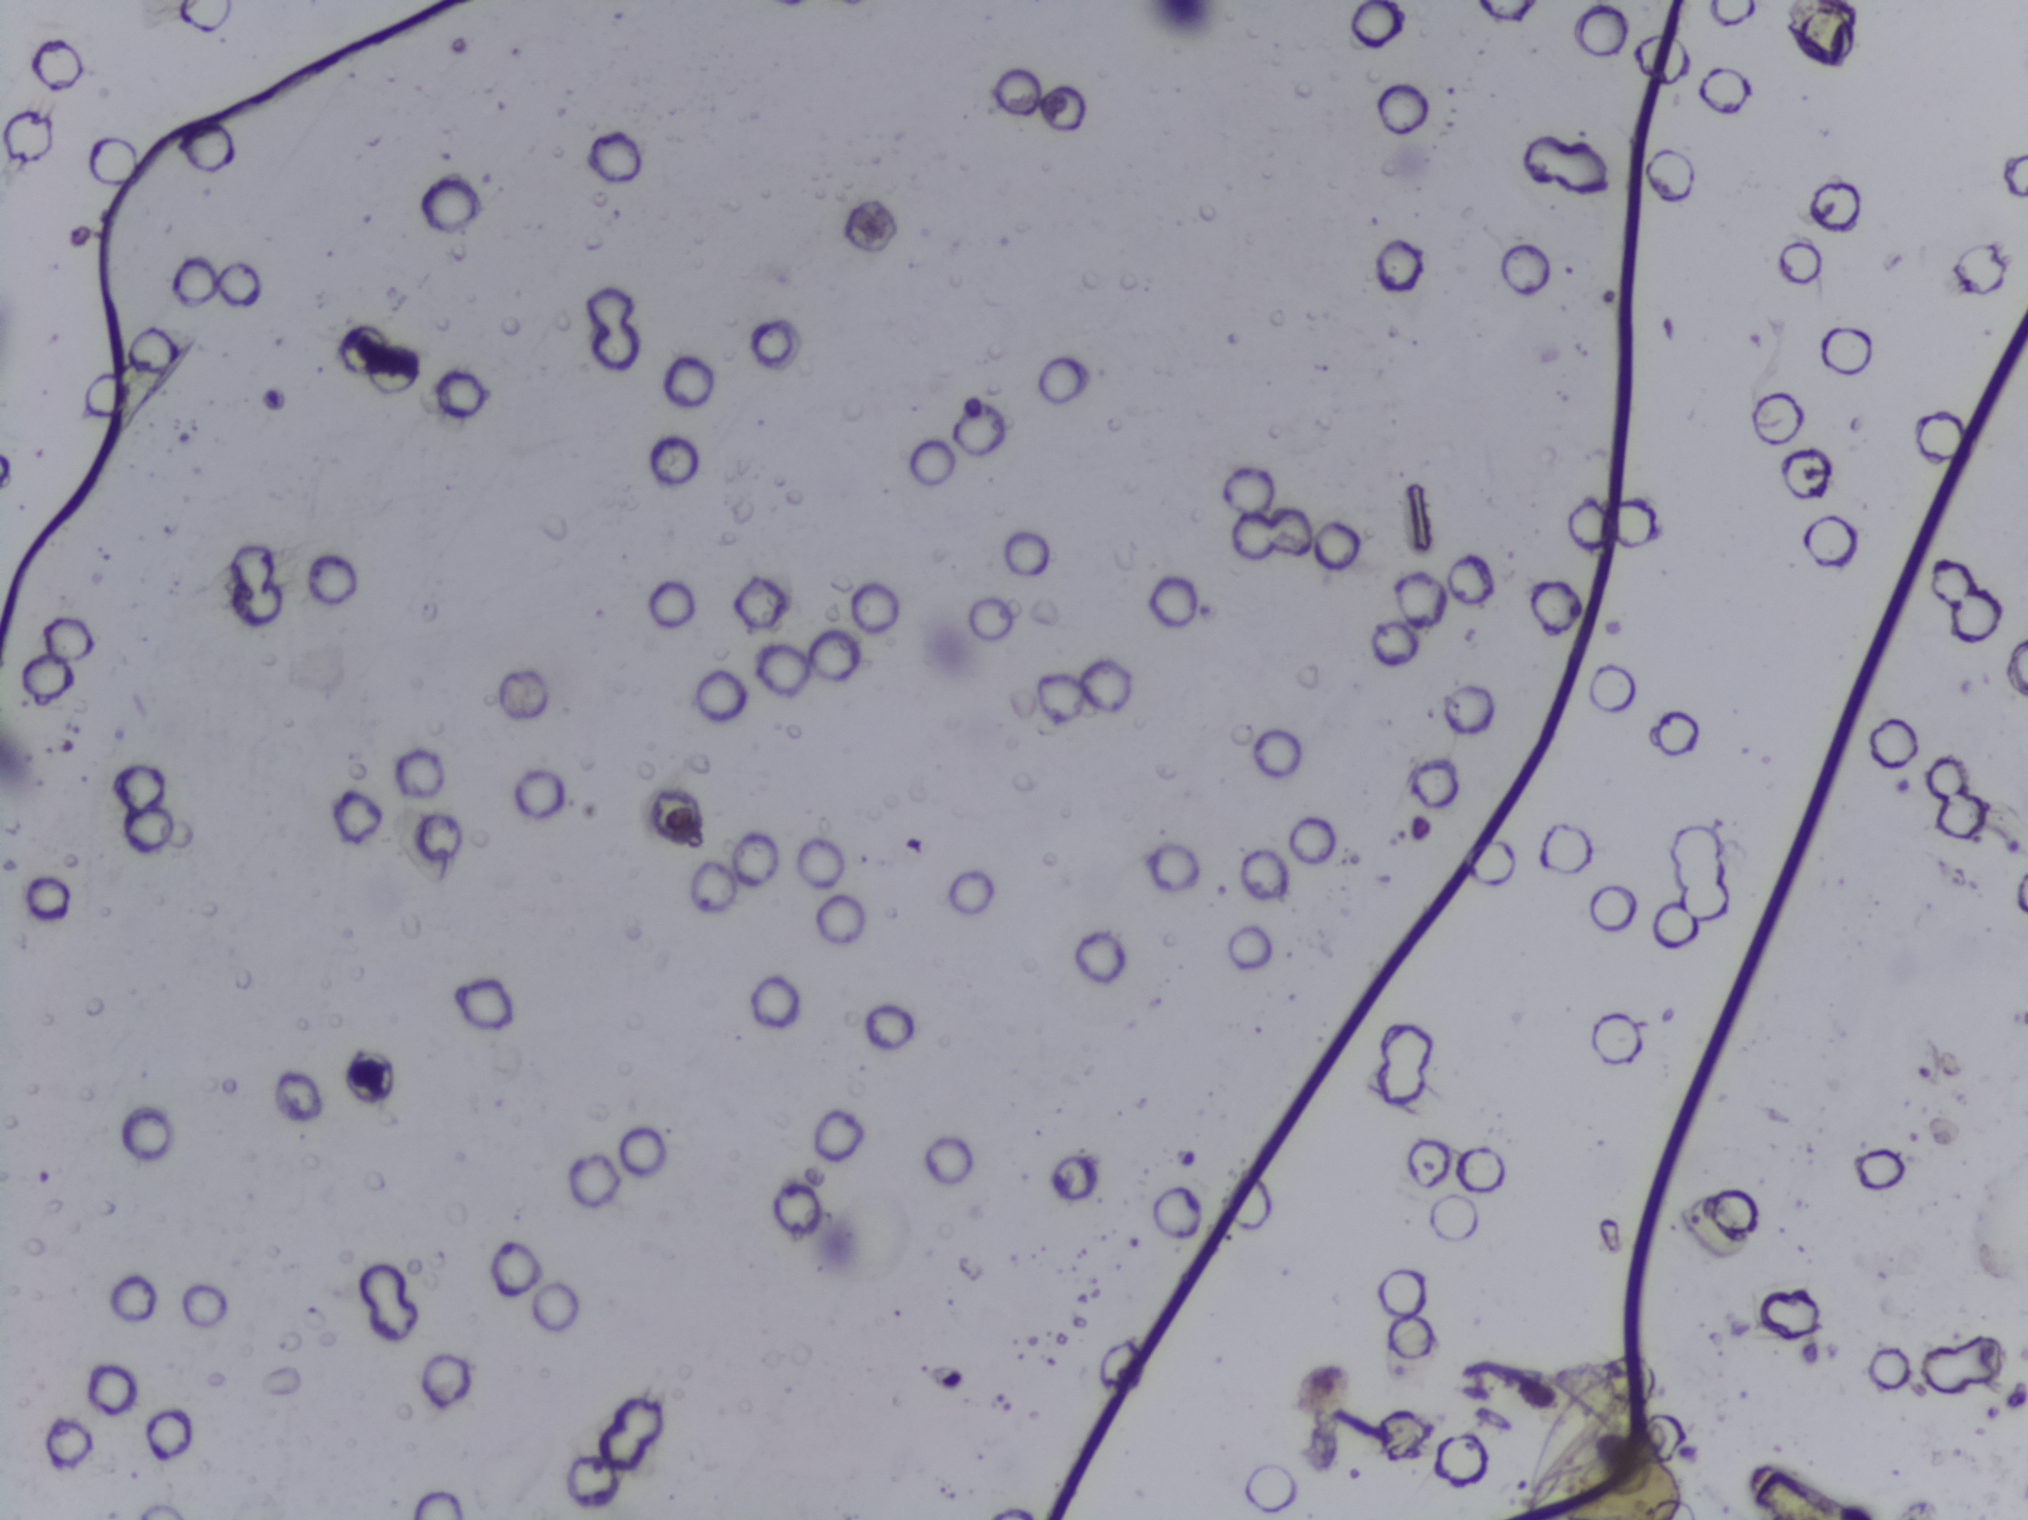
Microscope photograph (4× objective) of a membrane that a urine sample was filtered through.
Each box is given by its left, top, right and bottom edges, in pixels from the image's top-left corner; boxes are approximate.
Schistosoma eggs are outlined in one area of this image: (left=1527, top=1370, right=1654, bottom=1513). Marked pixels, not the box around them: about 0.4% of the image. A single outlined area may contain several eggs.